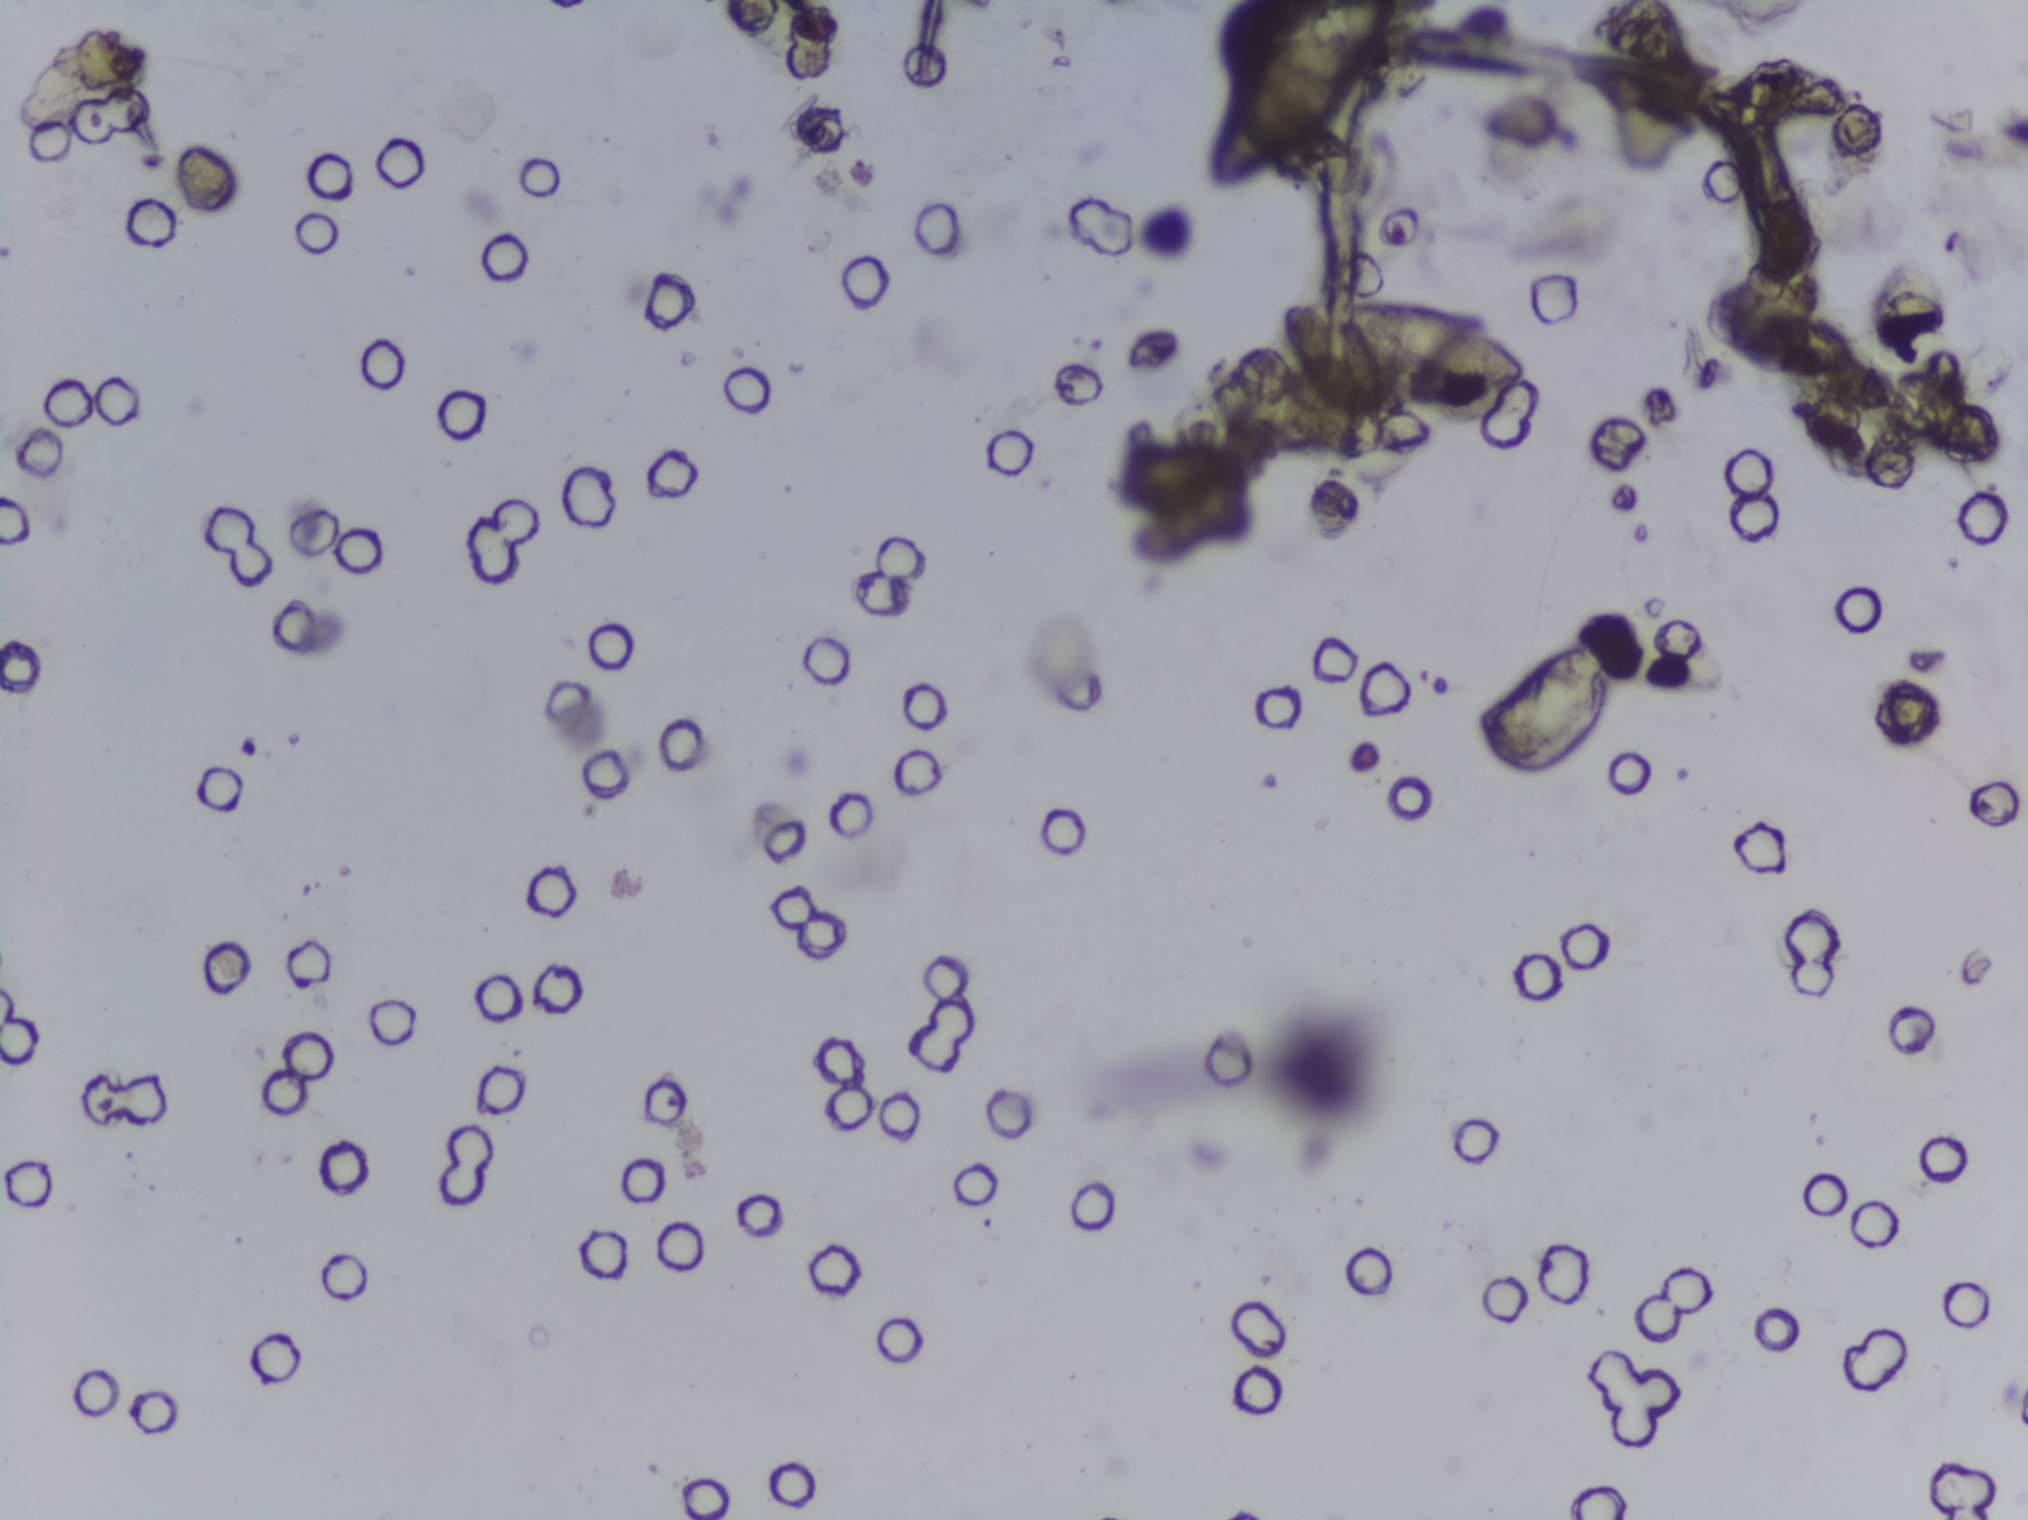
Photomicrograph of a urine filtration membrane, 4× objective.
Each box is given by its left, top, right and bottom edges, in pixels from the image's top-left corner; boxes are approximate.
Schistosoma egg areas, outlined: (left=1197, top=0, right=1423, bottom=196) (reaching the top edge of the frame); (left=1266, top=286, right=1539, bottom=406). A single outlined area may contain several eggs.